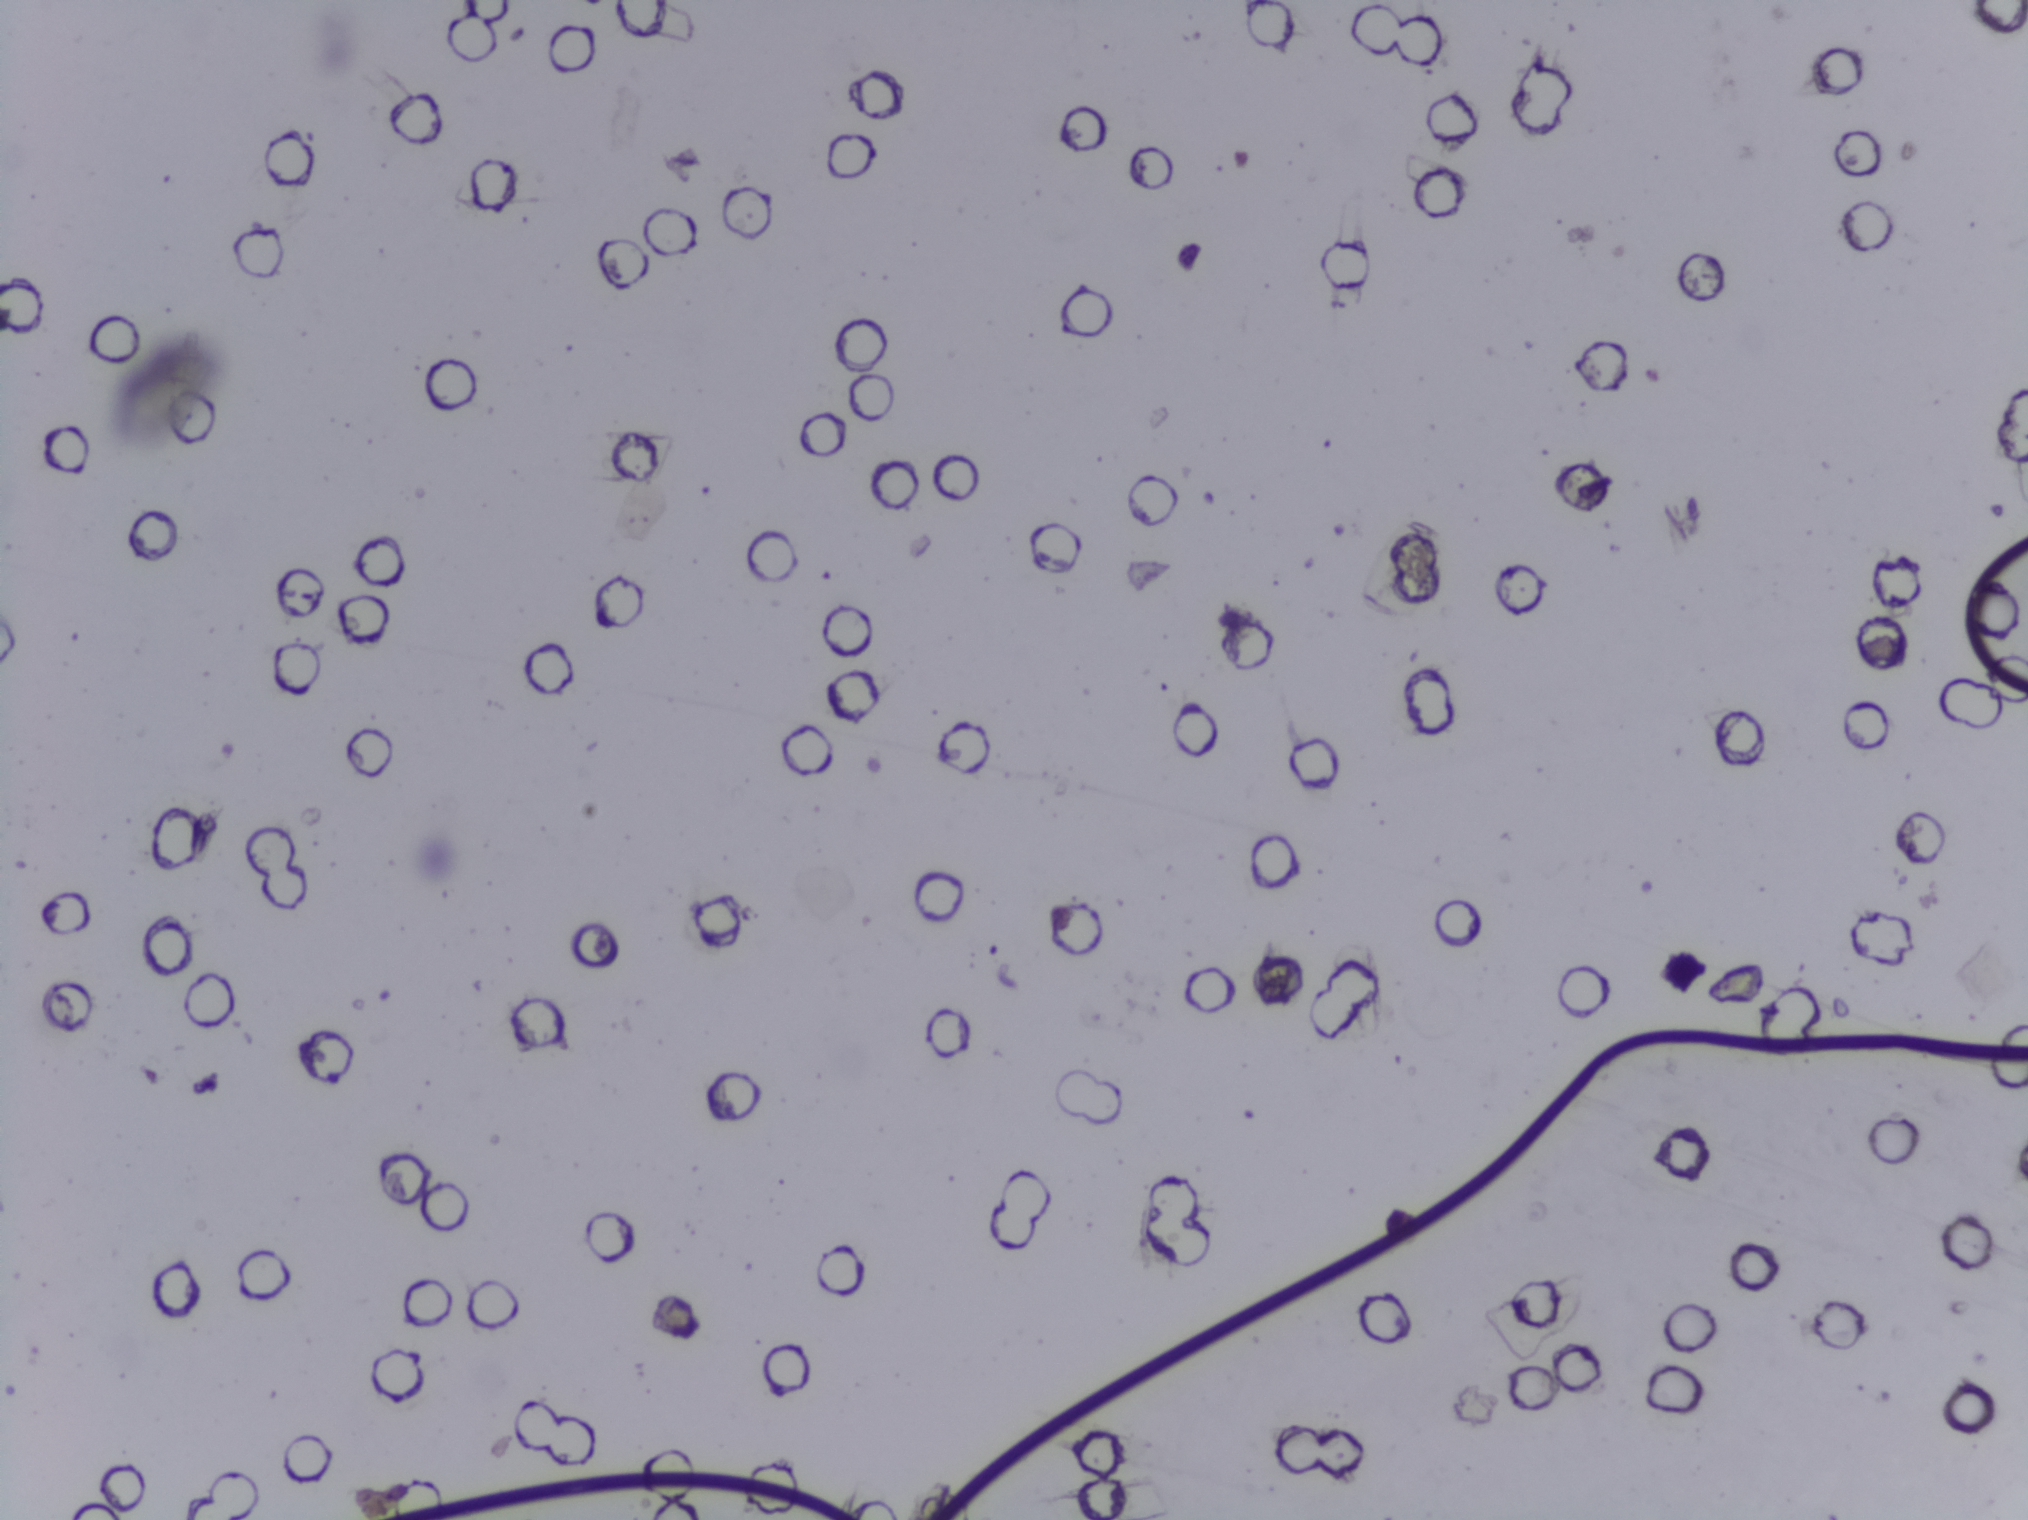
Photomicrograph of a urine filtration membrane, 4× objective.
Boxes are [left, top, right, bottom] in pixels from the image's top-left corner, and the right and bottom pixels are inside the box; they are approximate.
No Schistosoma egg is outlined in this image's expert annotation.